Microscope photograph (4× objective) of a membrane that a urine sample was filtered through.
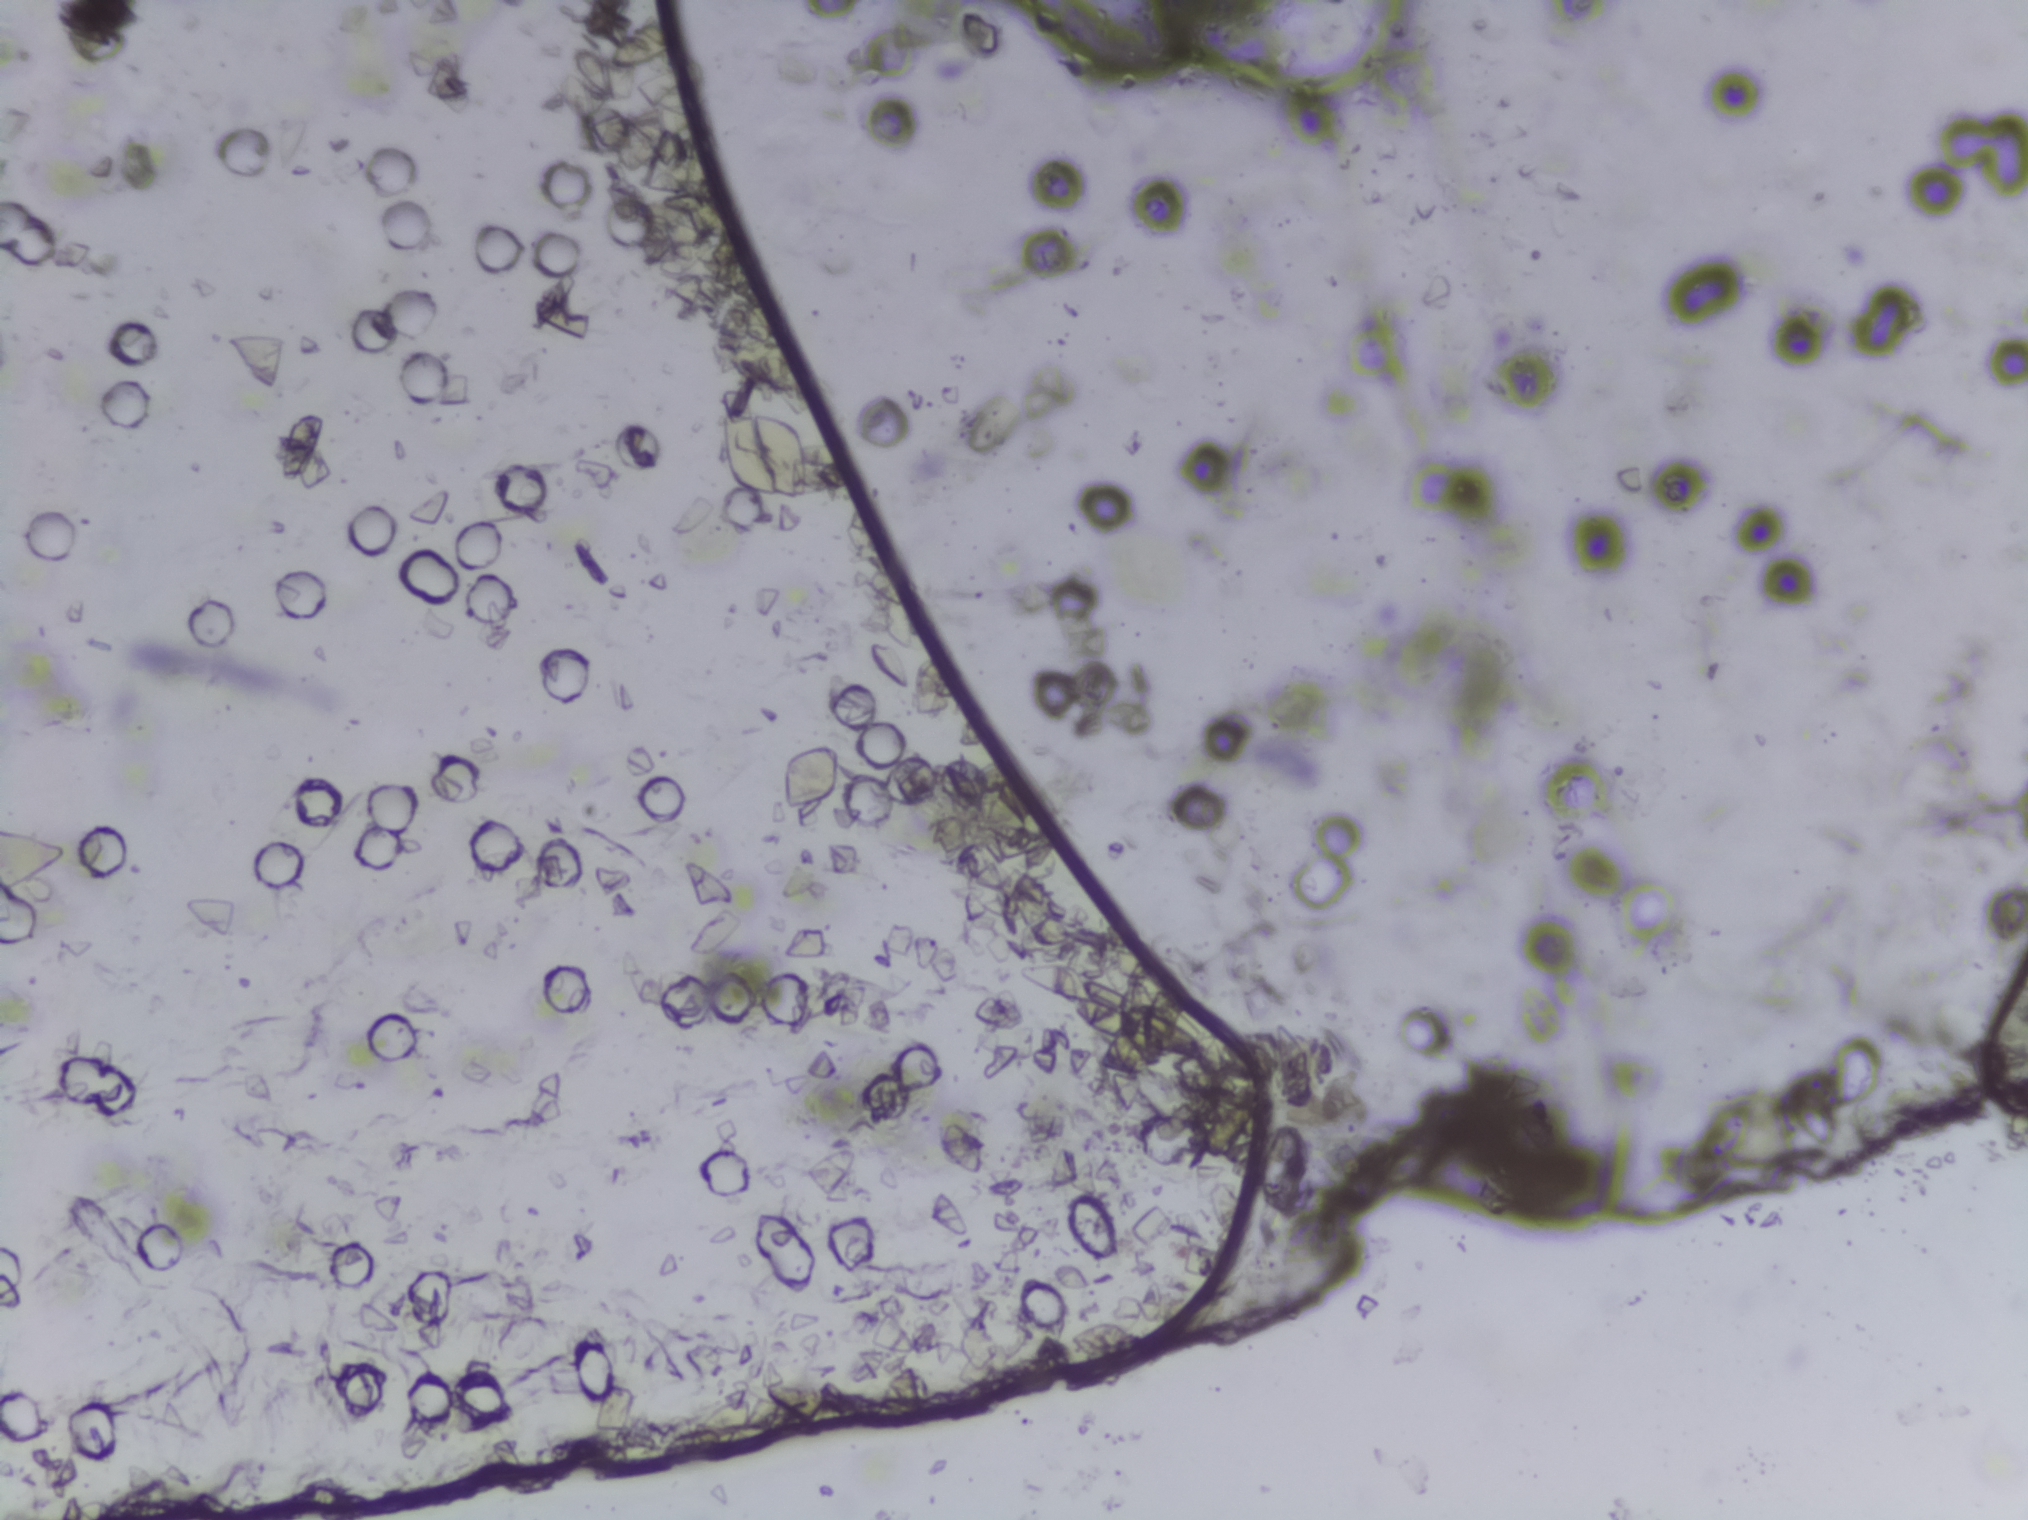
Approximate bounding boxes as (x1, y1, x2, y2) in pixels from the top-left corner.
No Schistosoma egg is outlined in this image's expert annotation.